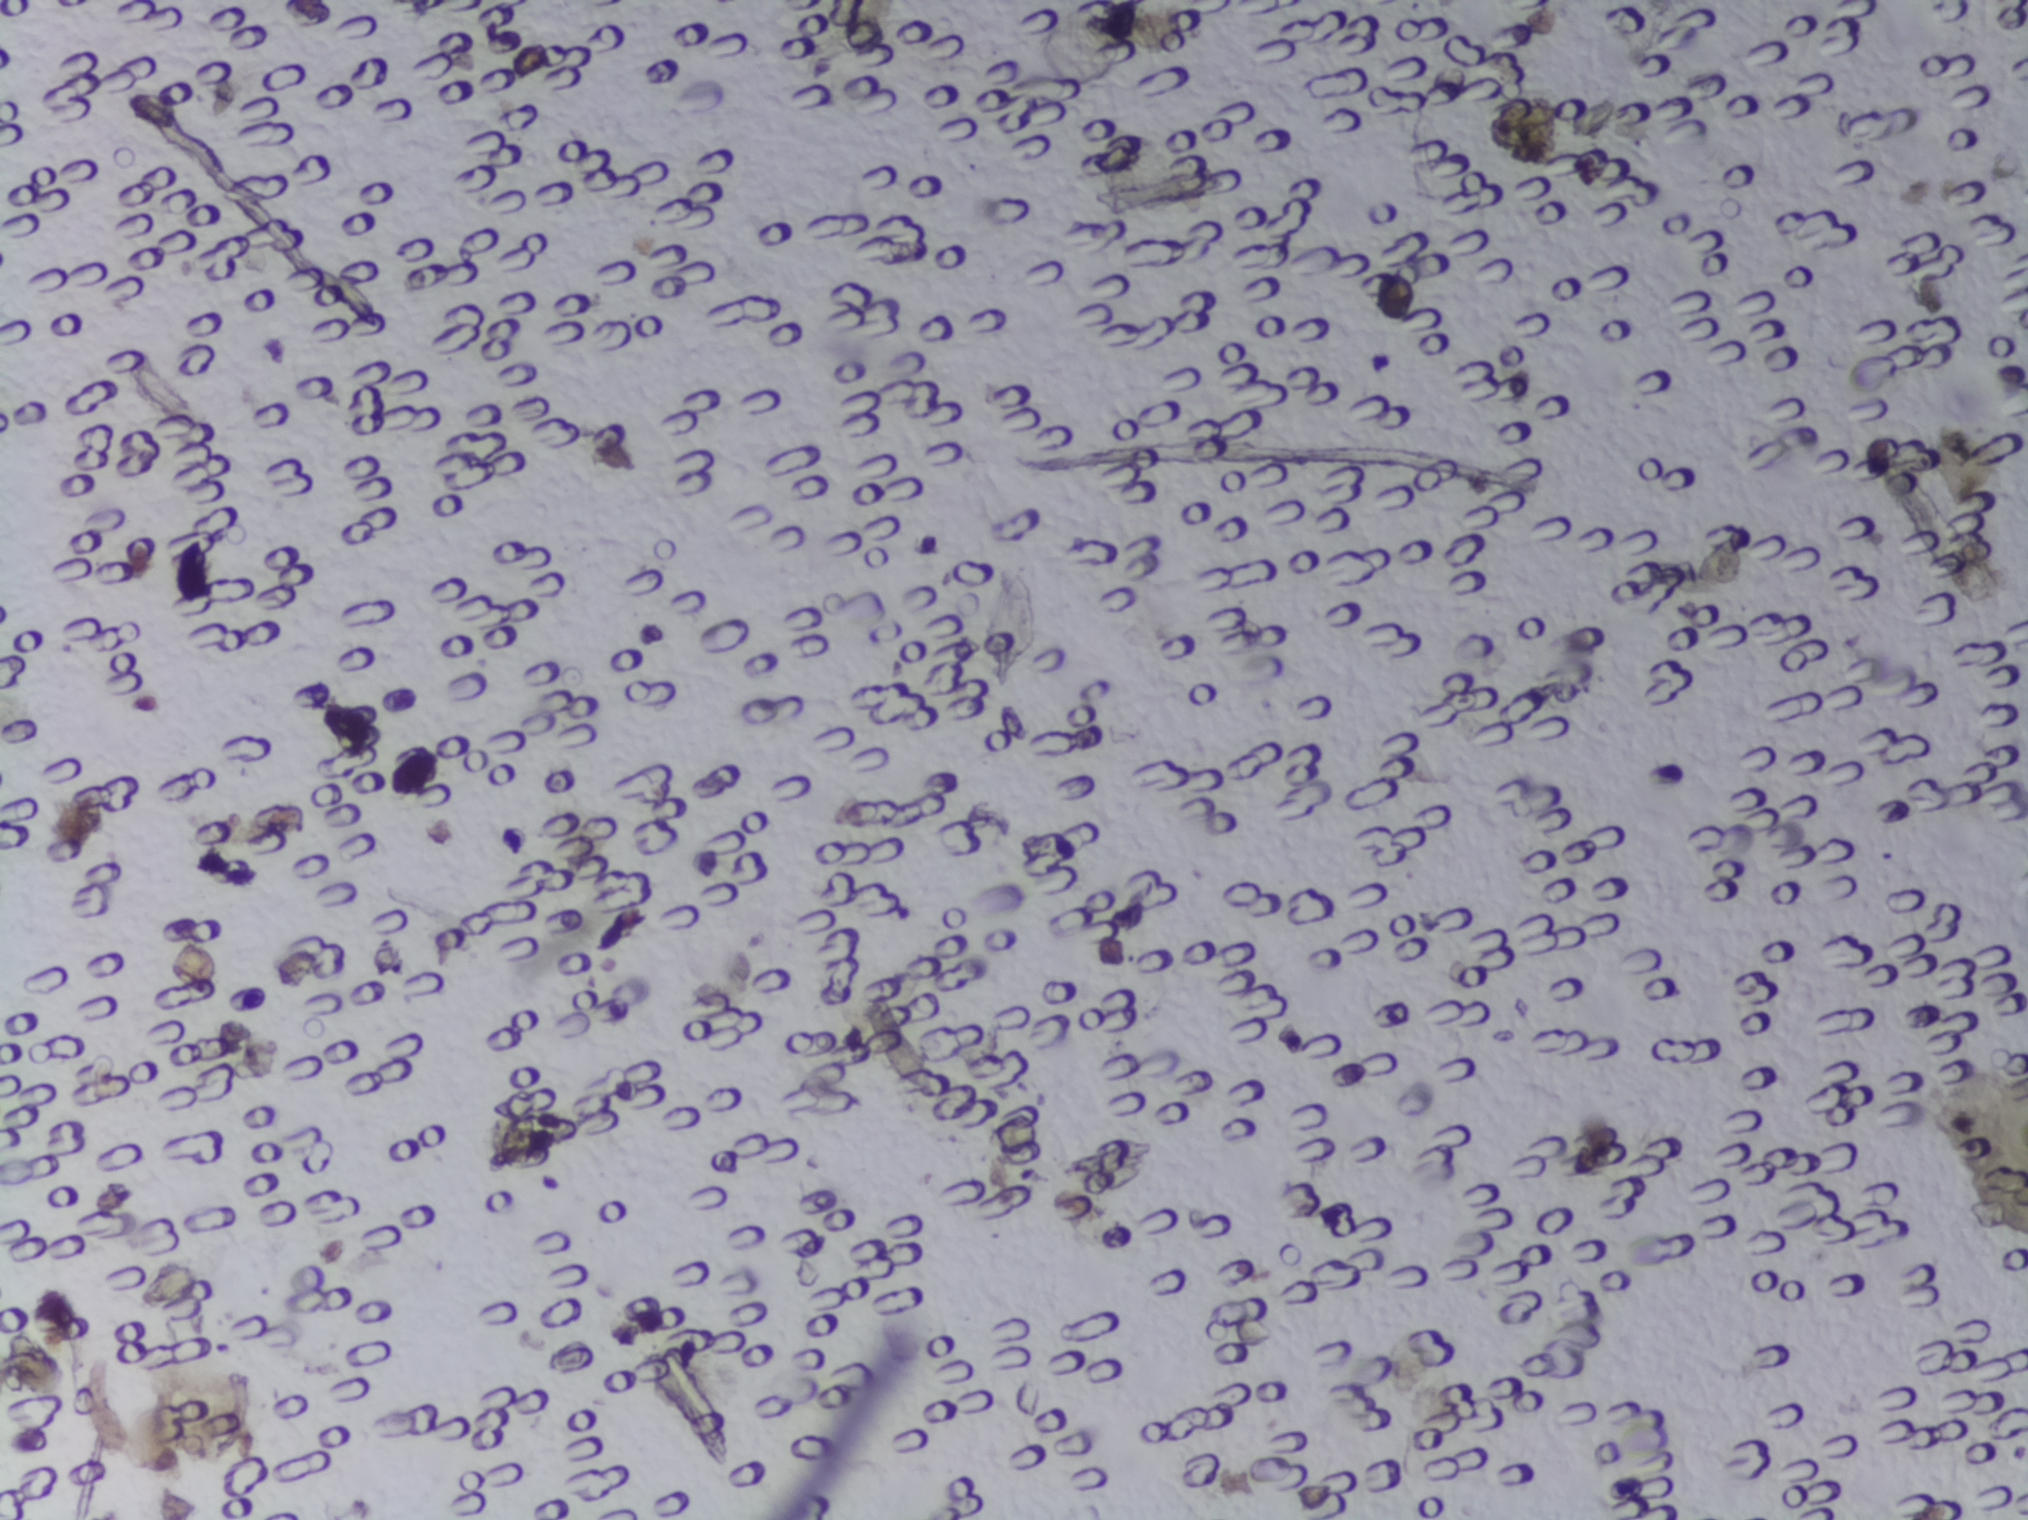
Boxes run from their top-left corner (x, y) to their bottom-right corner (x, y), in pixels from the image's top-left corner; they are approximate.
Schistosoma eggs: none outlined.
One field of view of a urine filter membrane, 4× objective, 2028 × 1520 pixels. The image covers about 1.5 × 1.1 mm of the membrane.